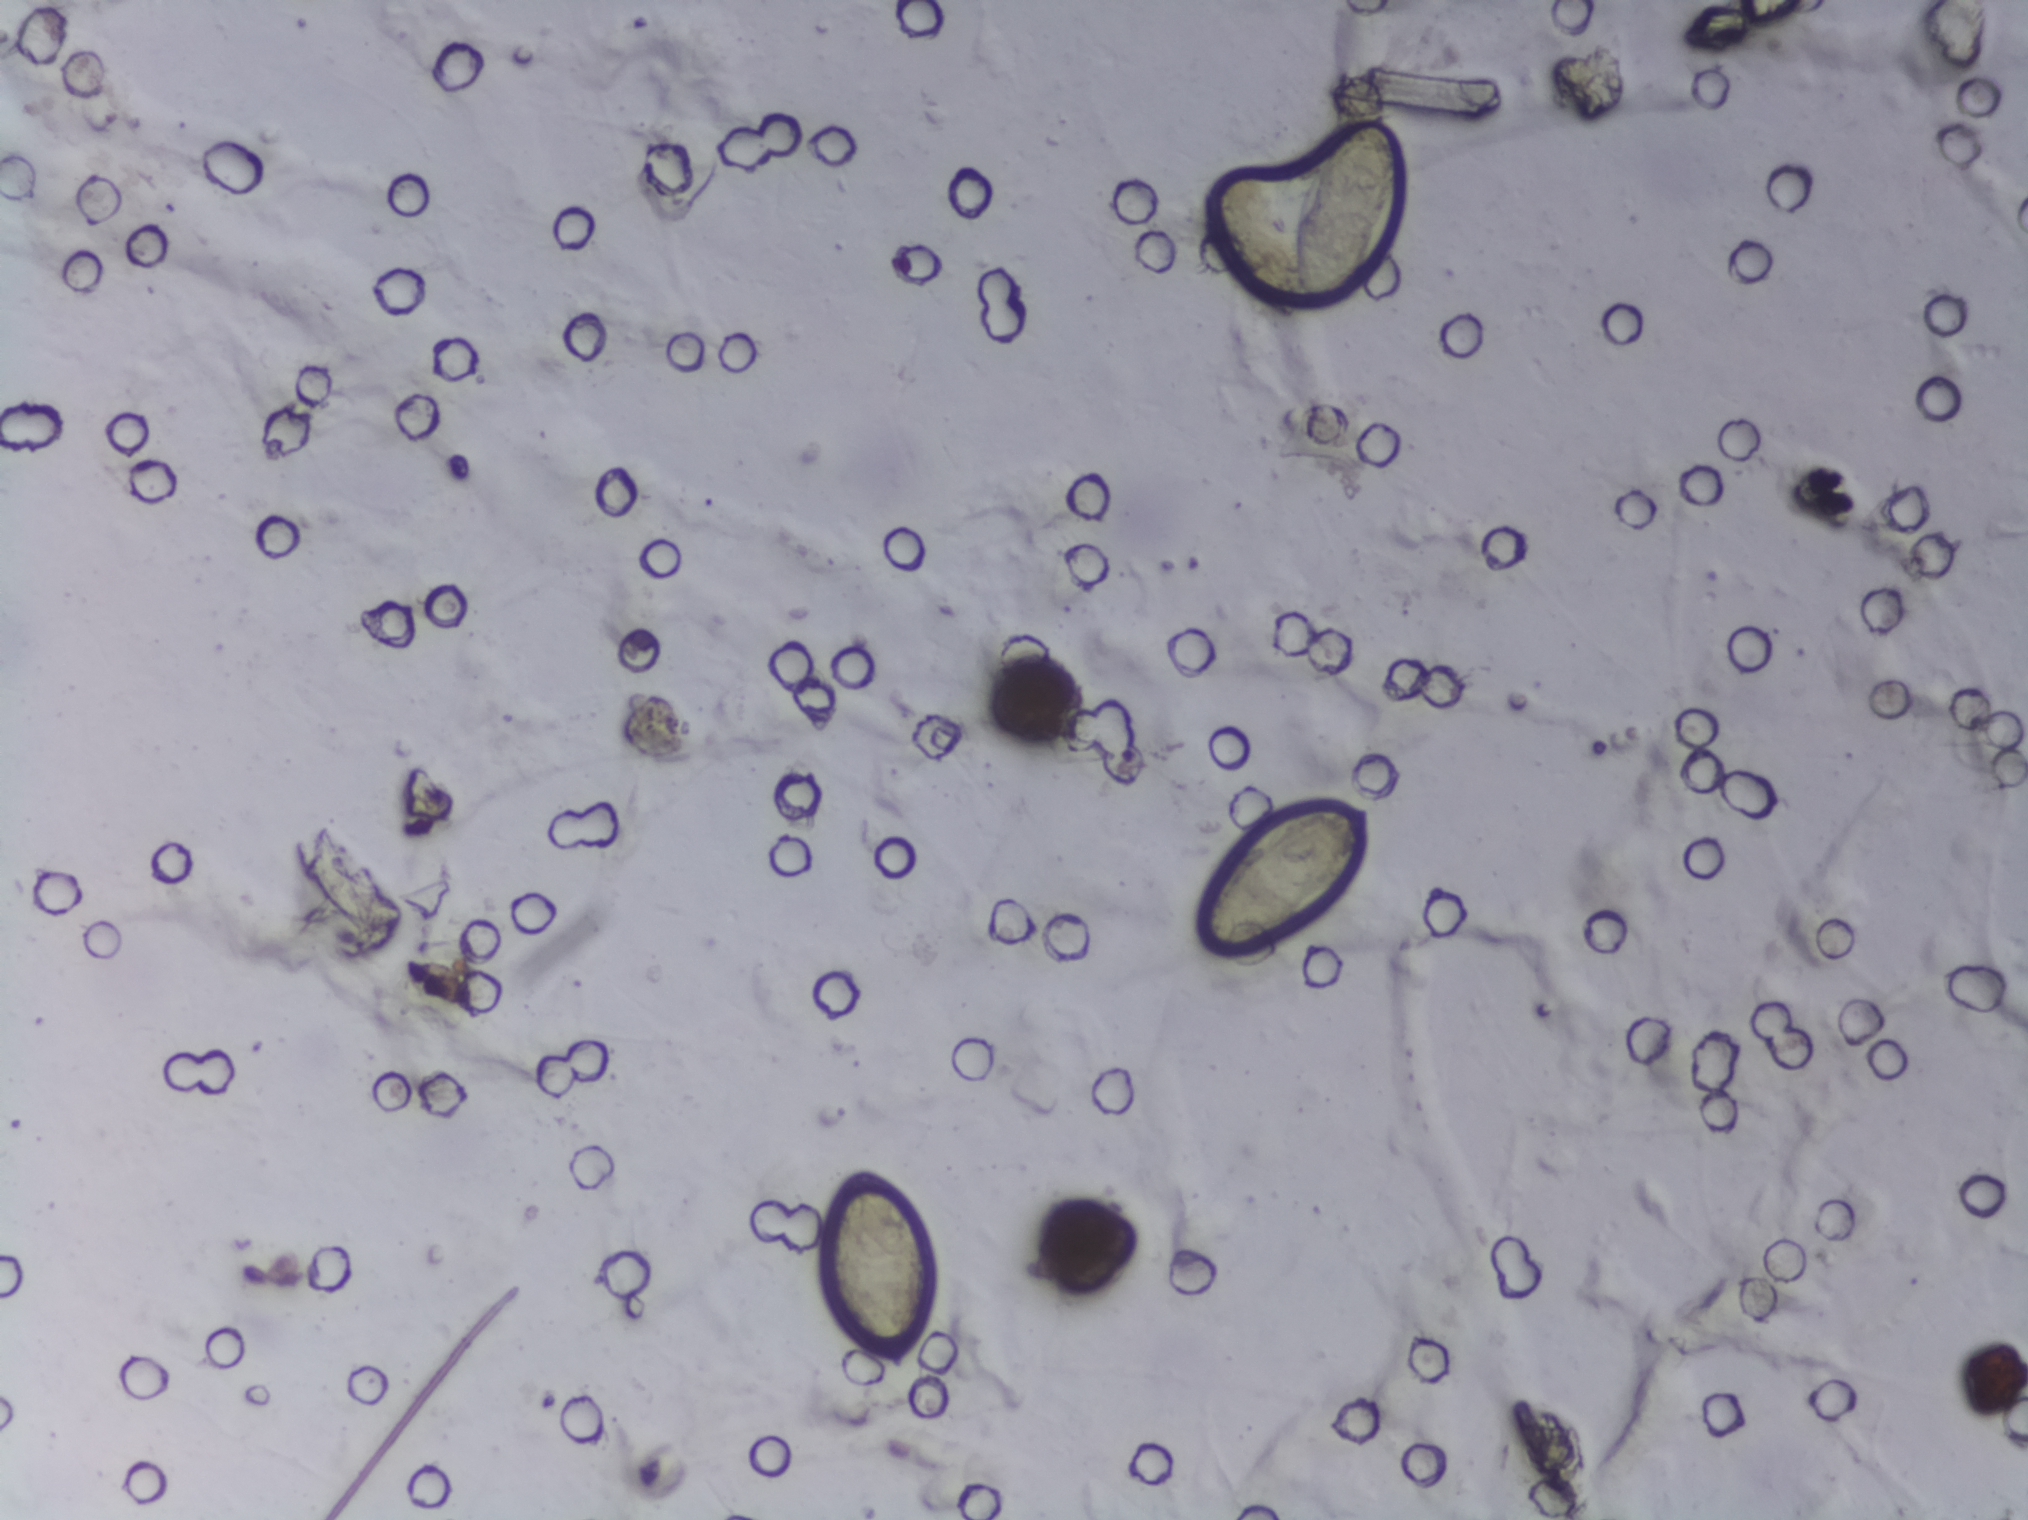
Photomicrograph of a urine filtration membrane, 4× objective. Field of view: about 1.5 mm wide and 1.1 mm high.
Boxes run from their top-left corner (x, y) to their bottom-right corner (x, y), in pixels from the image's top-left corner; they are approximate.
The expert annotation outlines Schistosoma eggs at (820, 1157) to (935, 1374); (1198, 795) to (1371, 958); (1291, 122) to (1403, 304). A single outlined area may contain several eggs.